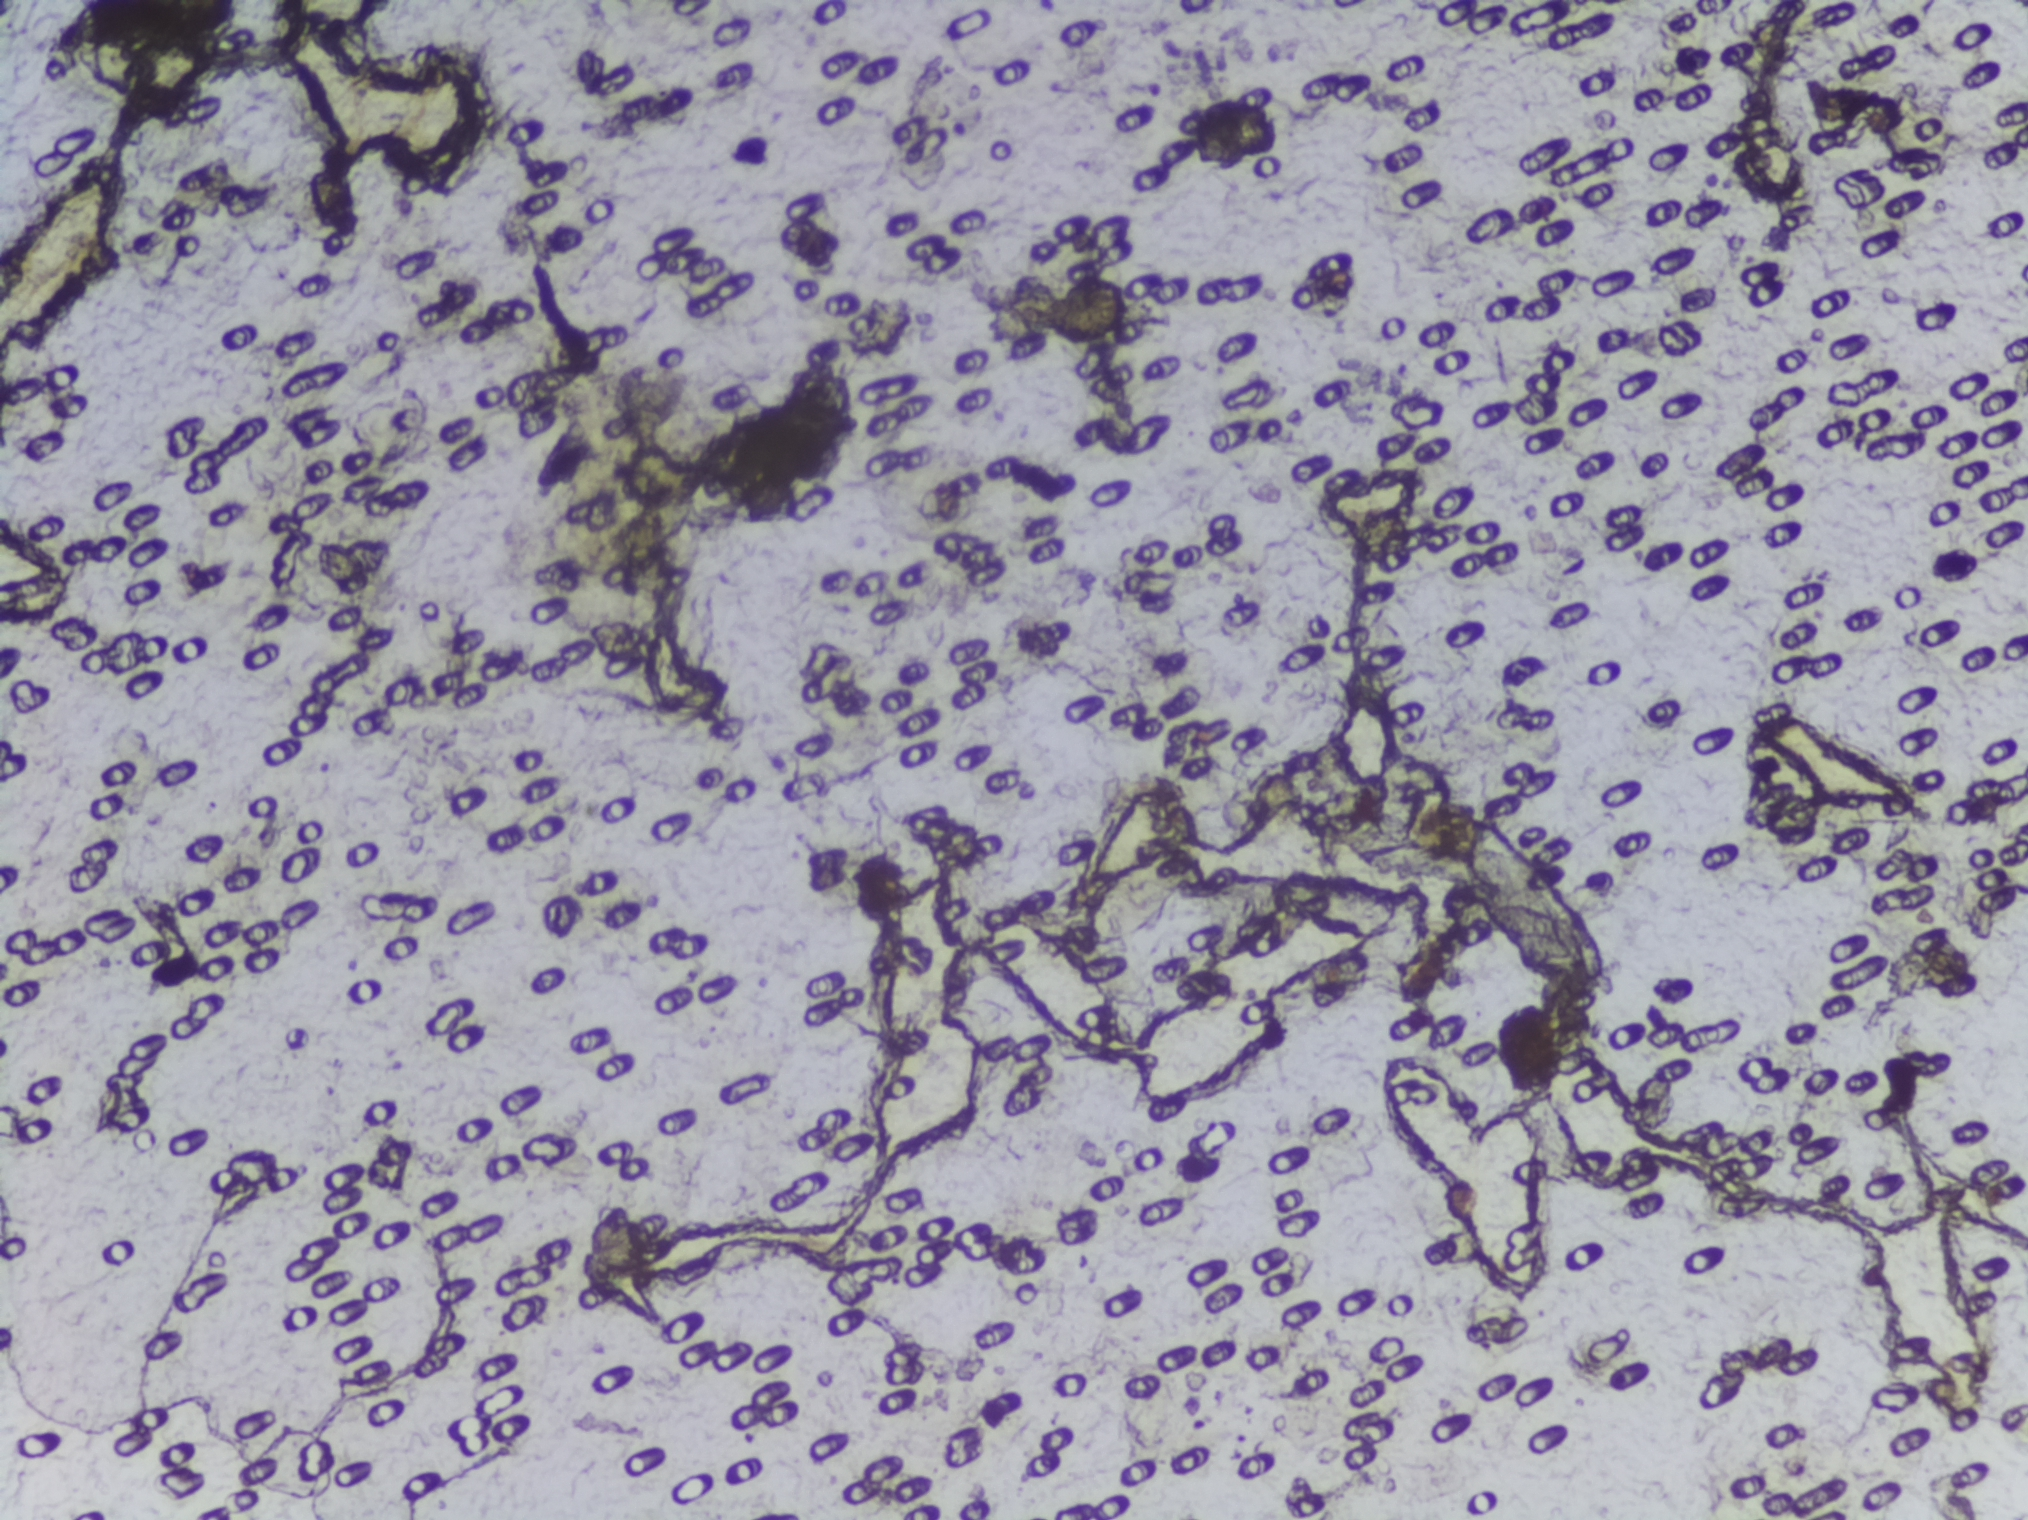
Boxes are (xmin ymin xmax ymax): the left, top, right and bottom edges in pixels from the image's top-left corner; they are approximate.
No area of this image was outlined as a Schistosoma egg.
Photomicrograph of a urine filtration membrane, 4× objective.